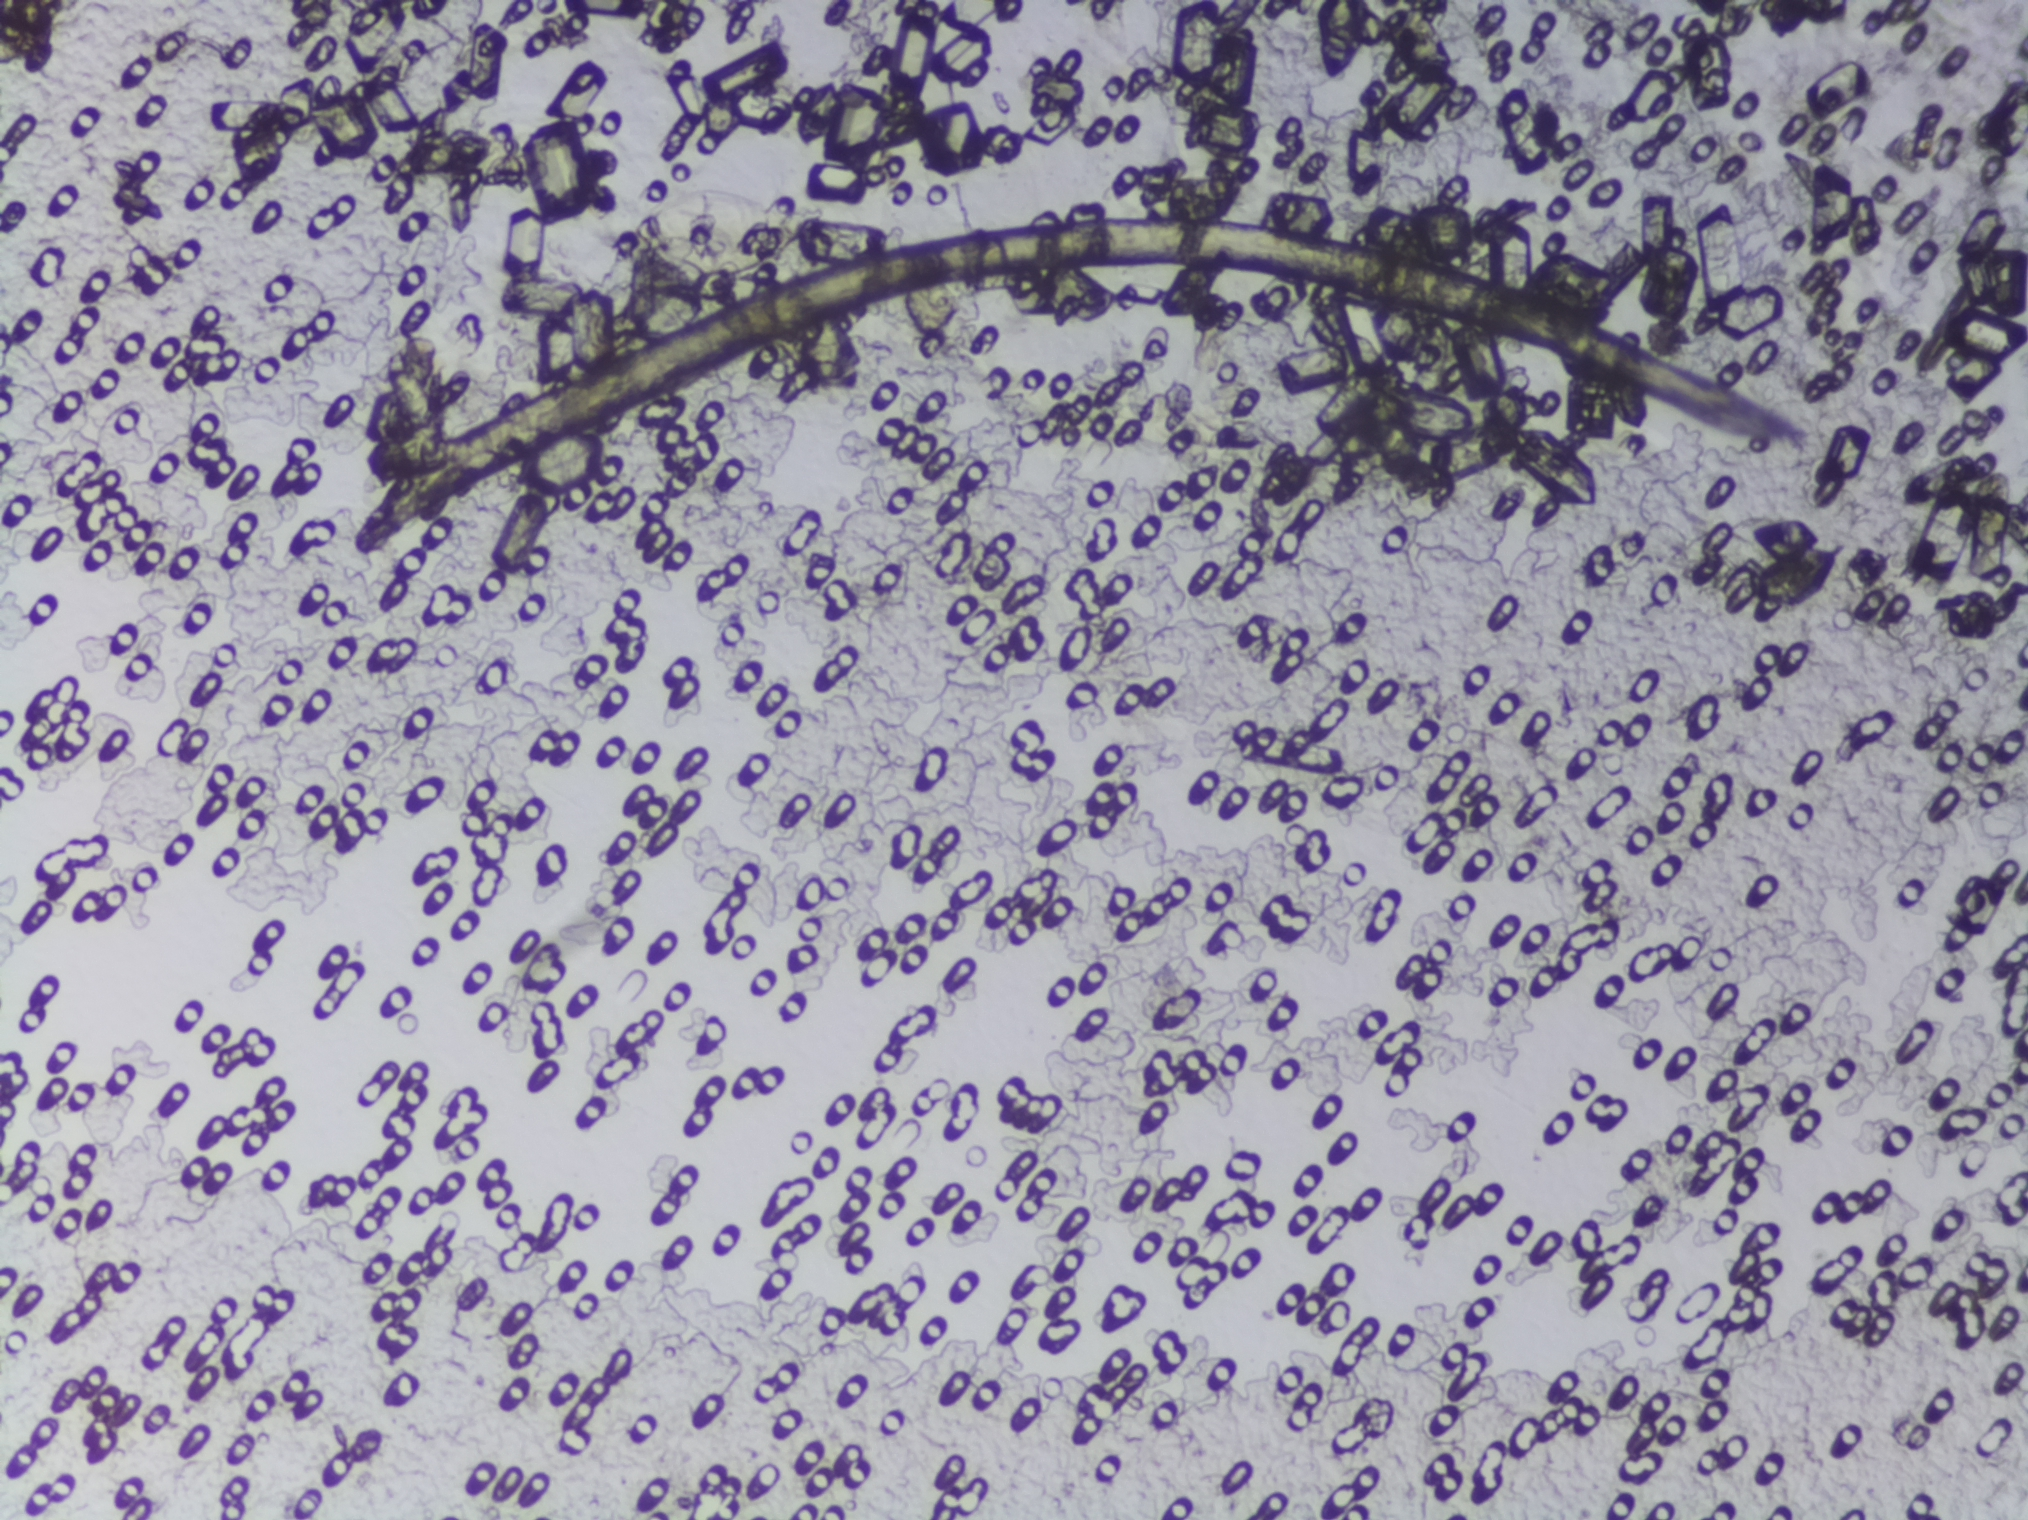
Photograph from an automated digital microscope: urine filter membrane, 4× objective.
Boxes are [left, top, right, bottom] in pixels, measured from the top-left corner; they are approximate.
Findings: one area outlined as Schistosoma eggs. Location: [631, 183, 821, 286]. A single outlined area may contain several eggs.